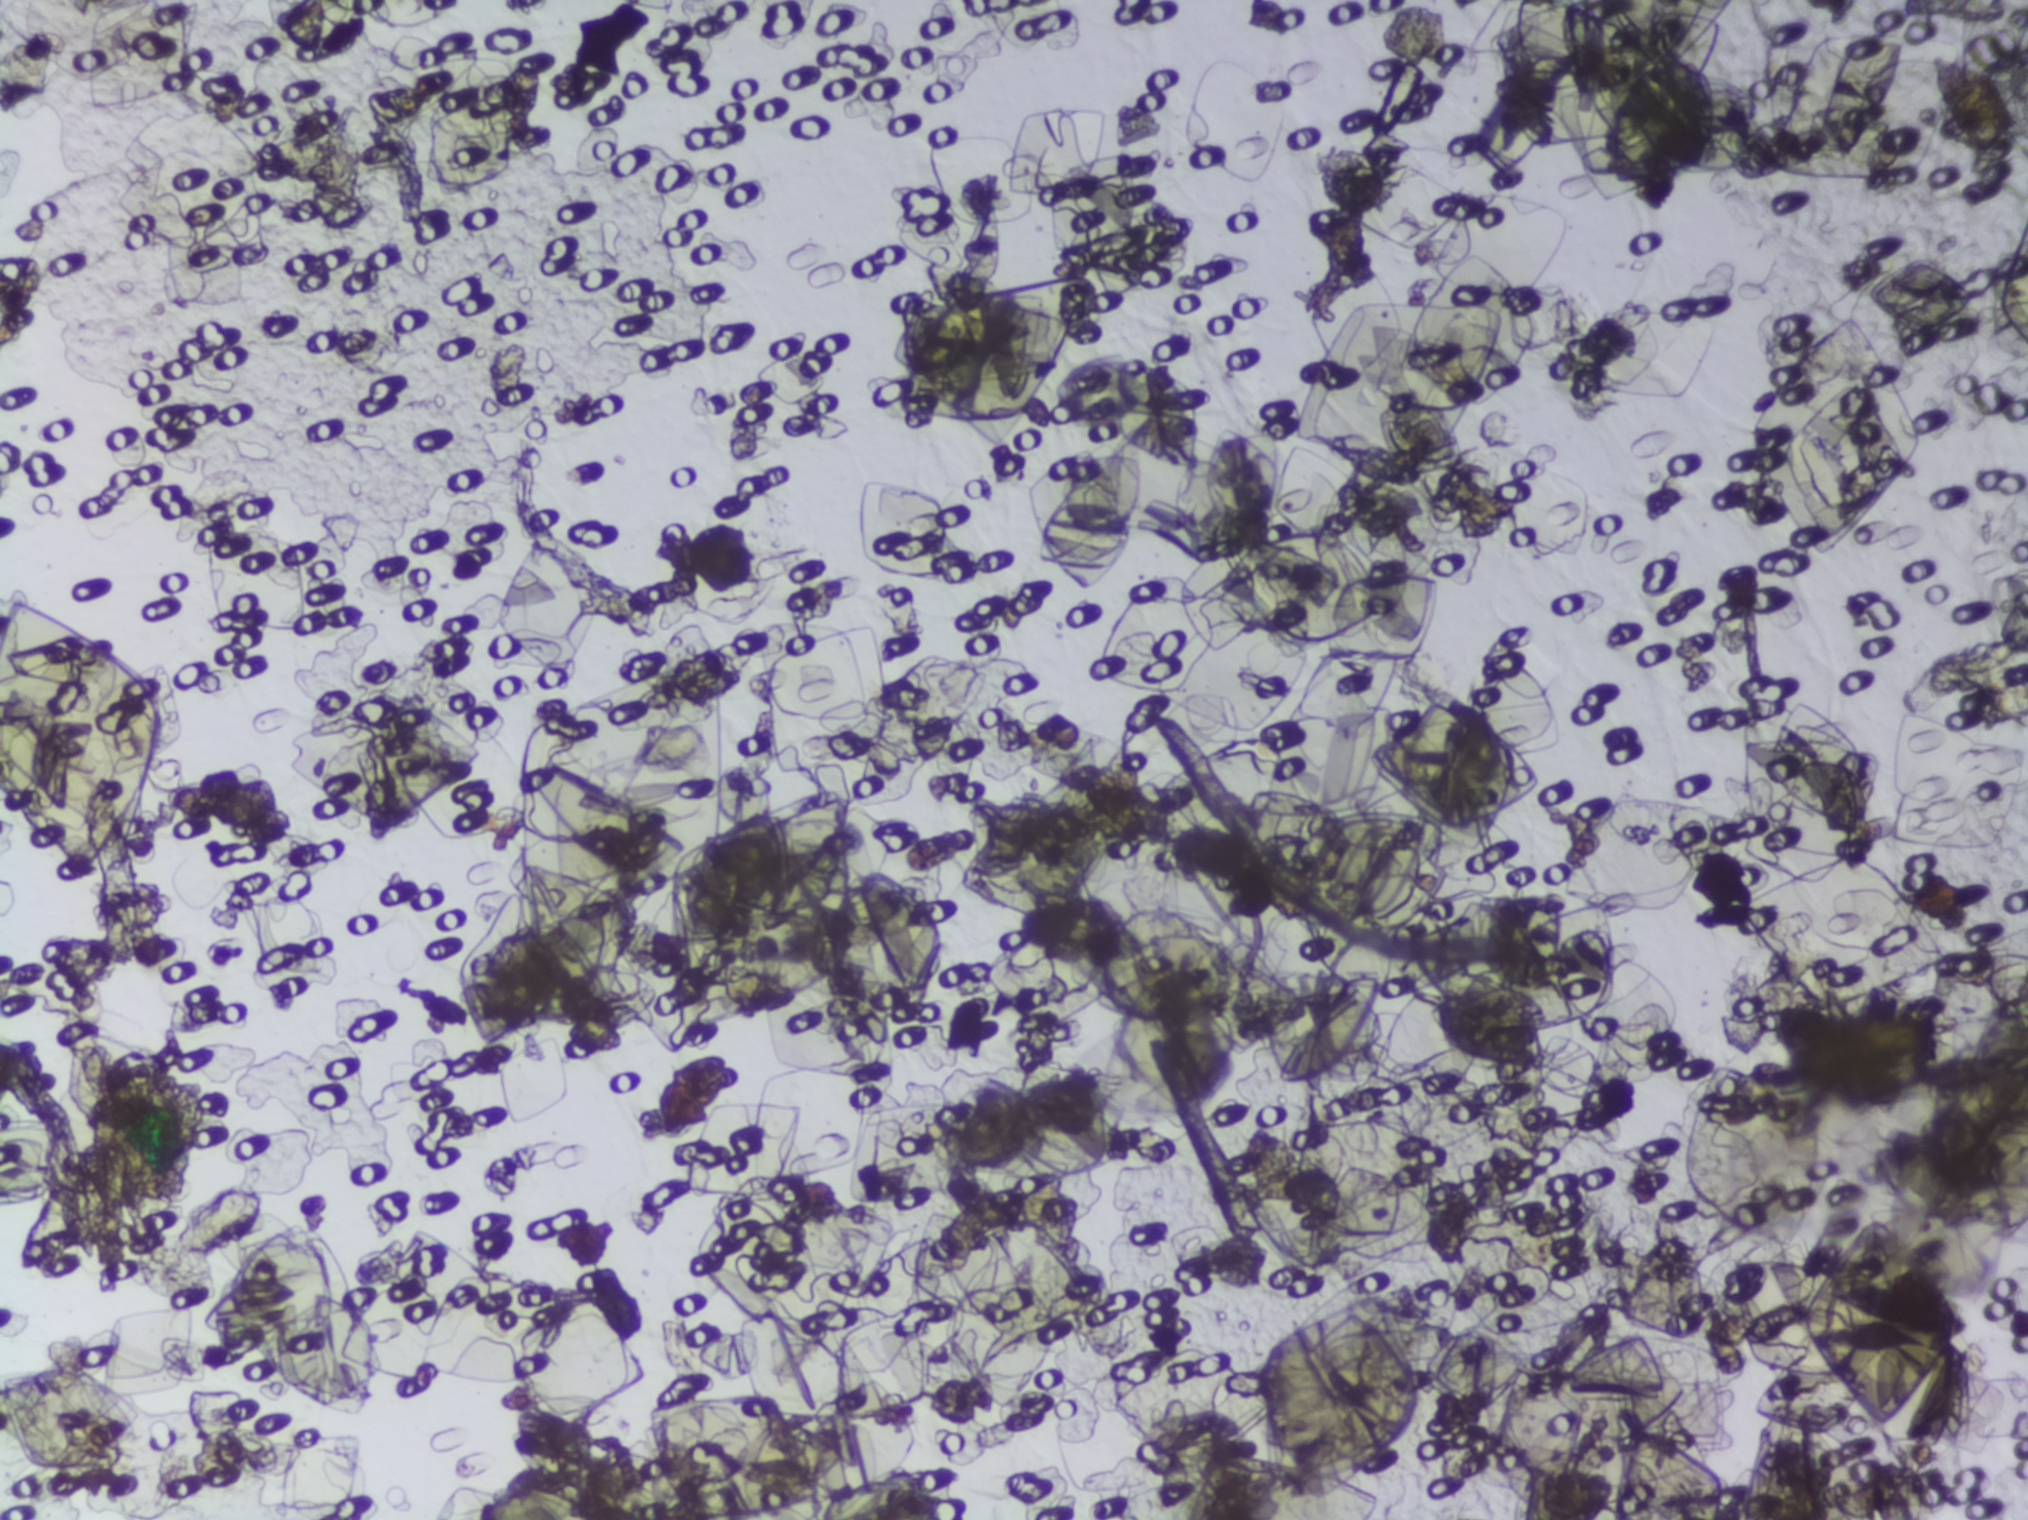
Microscope photograph (4× objective) of a membrane that a urine sample was filtered through.
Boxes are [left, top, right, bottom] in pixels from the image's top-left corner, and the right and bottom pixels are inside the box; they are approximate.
{"schistosoma_egg_areas_xyxy_px": [[1928, 51, 2015, 163]]}
A single outlined area may contain several eggs. A marked egg may occasionally be S. mansoni rather than S. haematobium.